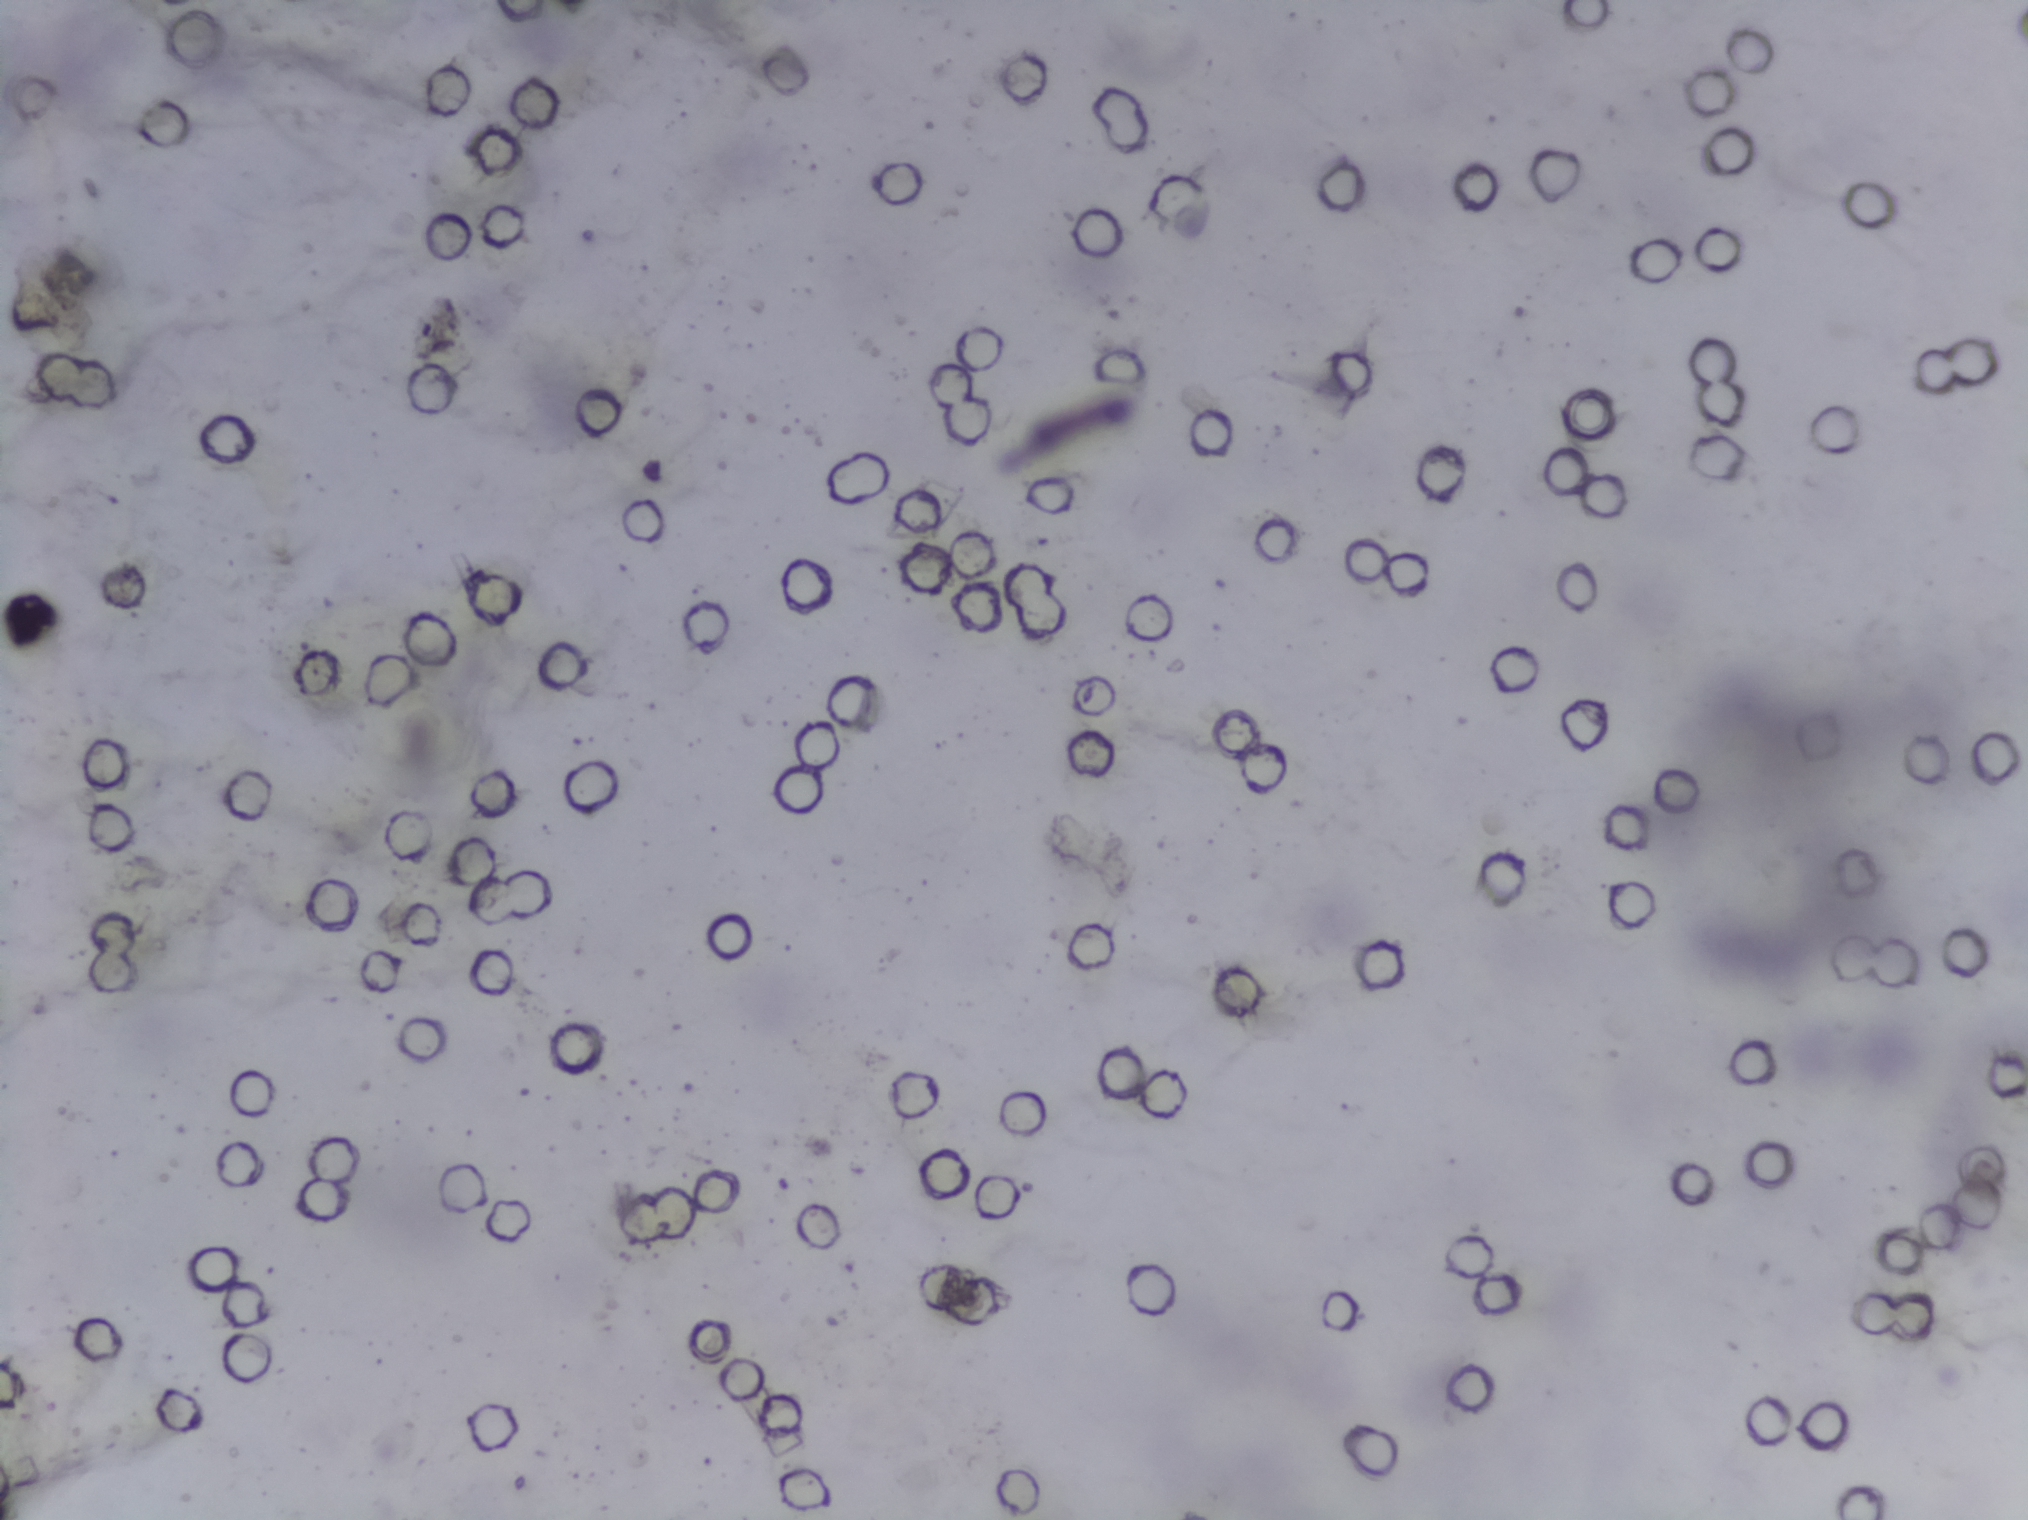
Photograph from an automated digital microscope: urine filter membrane, 4× objective.
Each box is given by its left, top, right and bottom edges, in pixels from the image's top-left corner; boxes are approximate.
The expert annotation outlines no Schistosoma egg in this image.